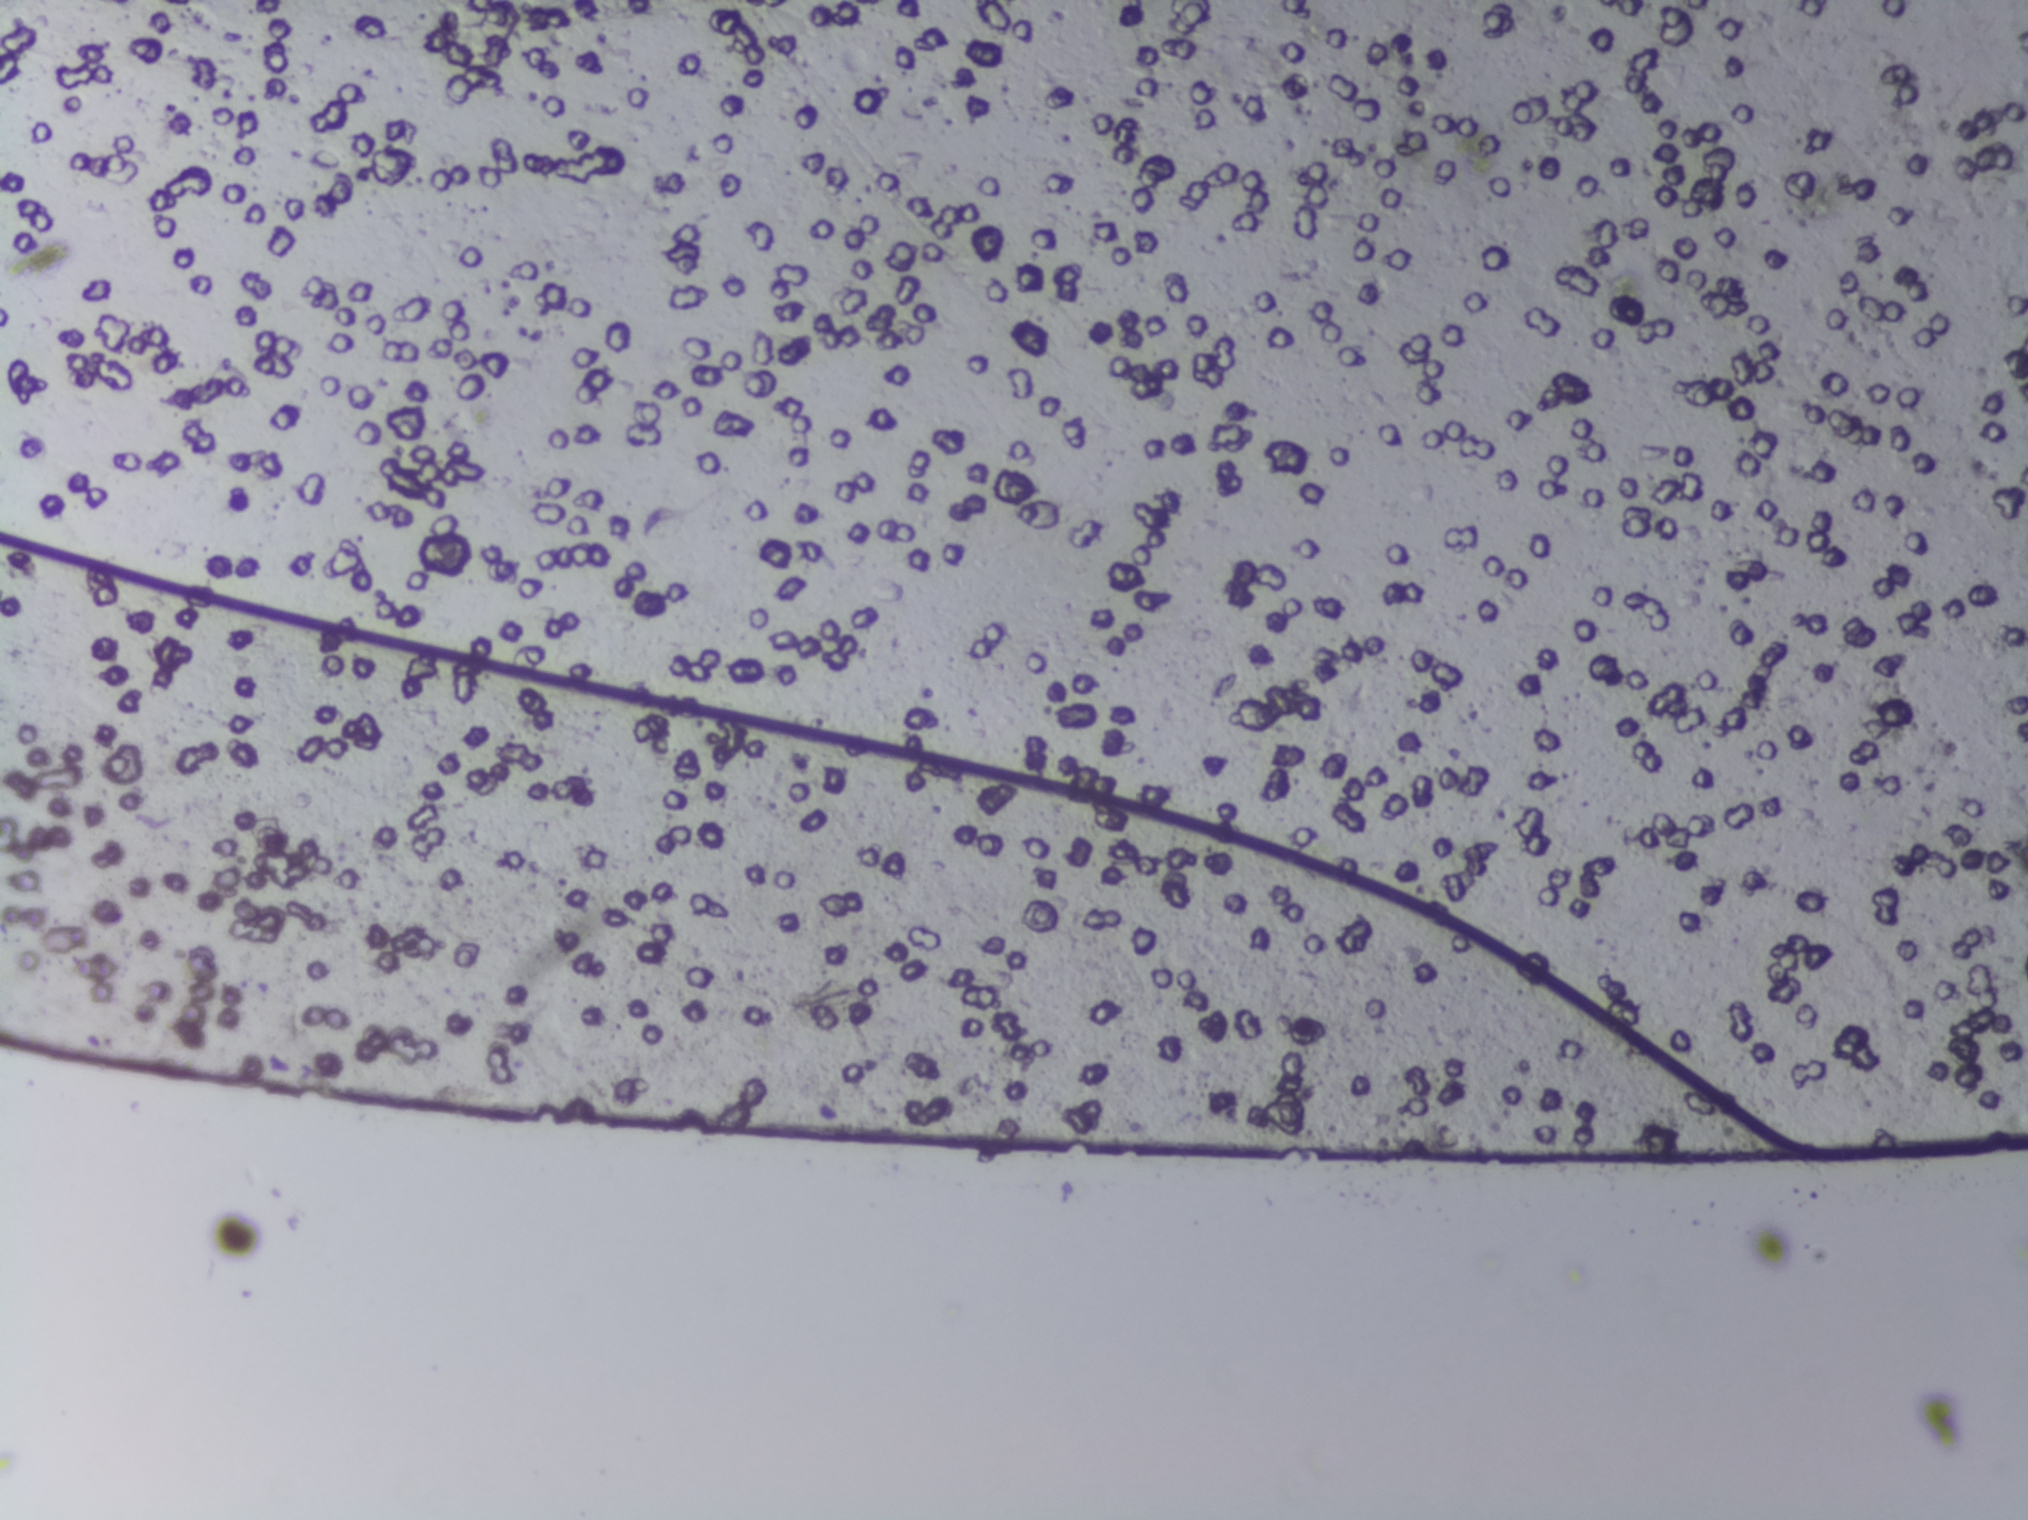
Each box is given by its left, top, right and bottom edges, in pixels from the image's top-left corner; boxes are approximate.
No area of this image was outlined as a Schistosoma egg.
One field of view of a urine filter membrane, 4× objective, 2028 × 1520 pixels. The image covers about 1.5 × 1.1 mm of the membrane.